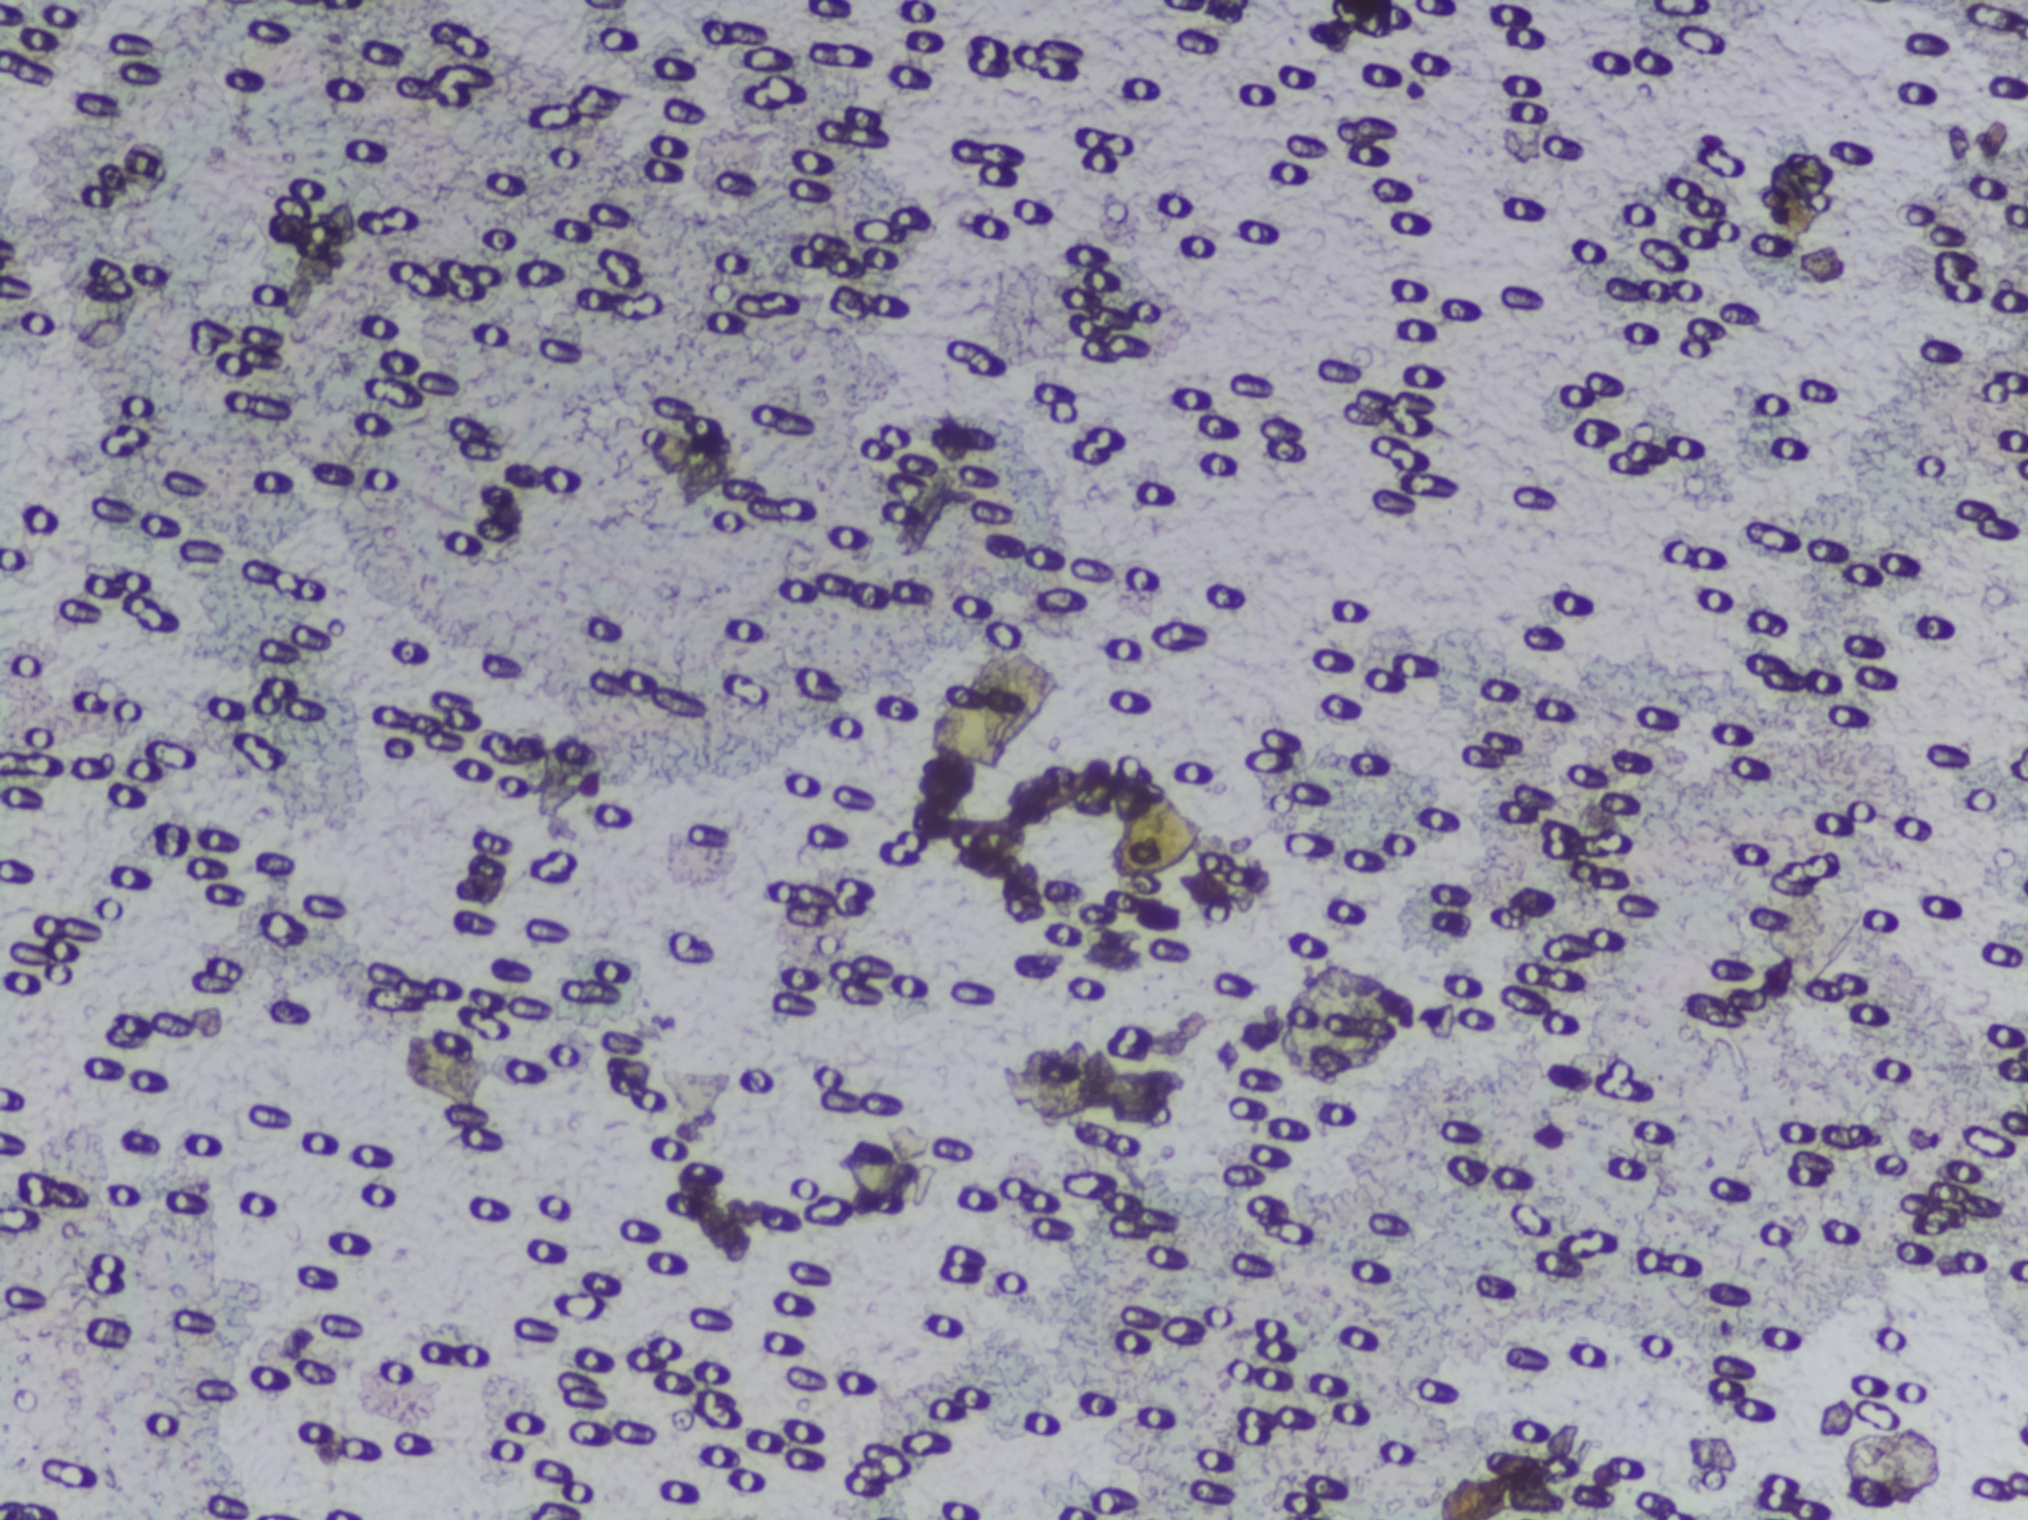
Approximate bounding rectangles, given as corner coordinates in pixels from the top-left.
The expert annotation outlines no Schistosoma egg in this image.
Microscope photograph (4× objective) of a membrane that a urine sample was filtered through.